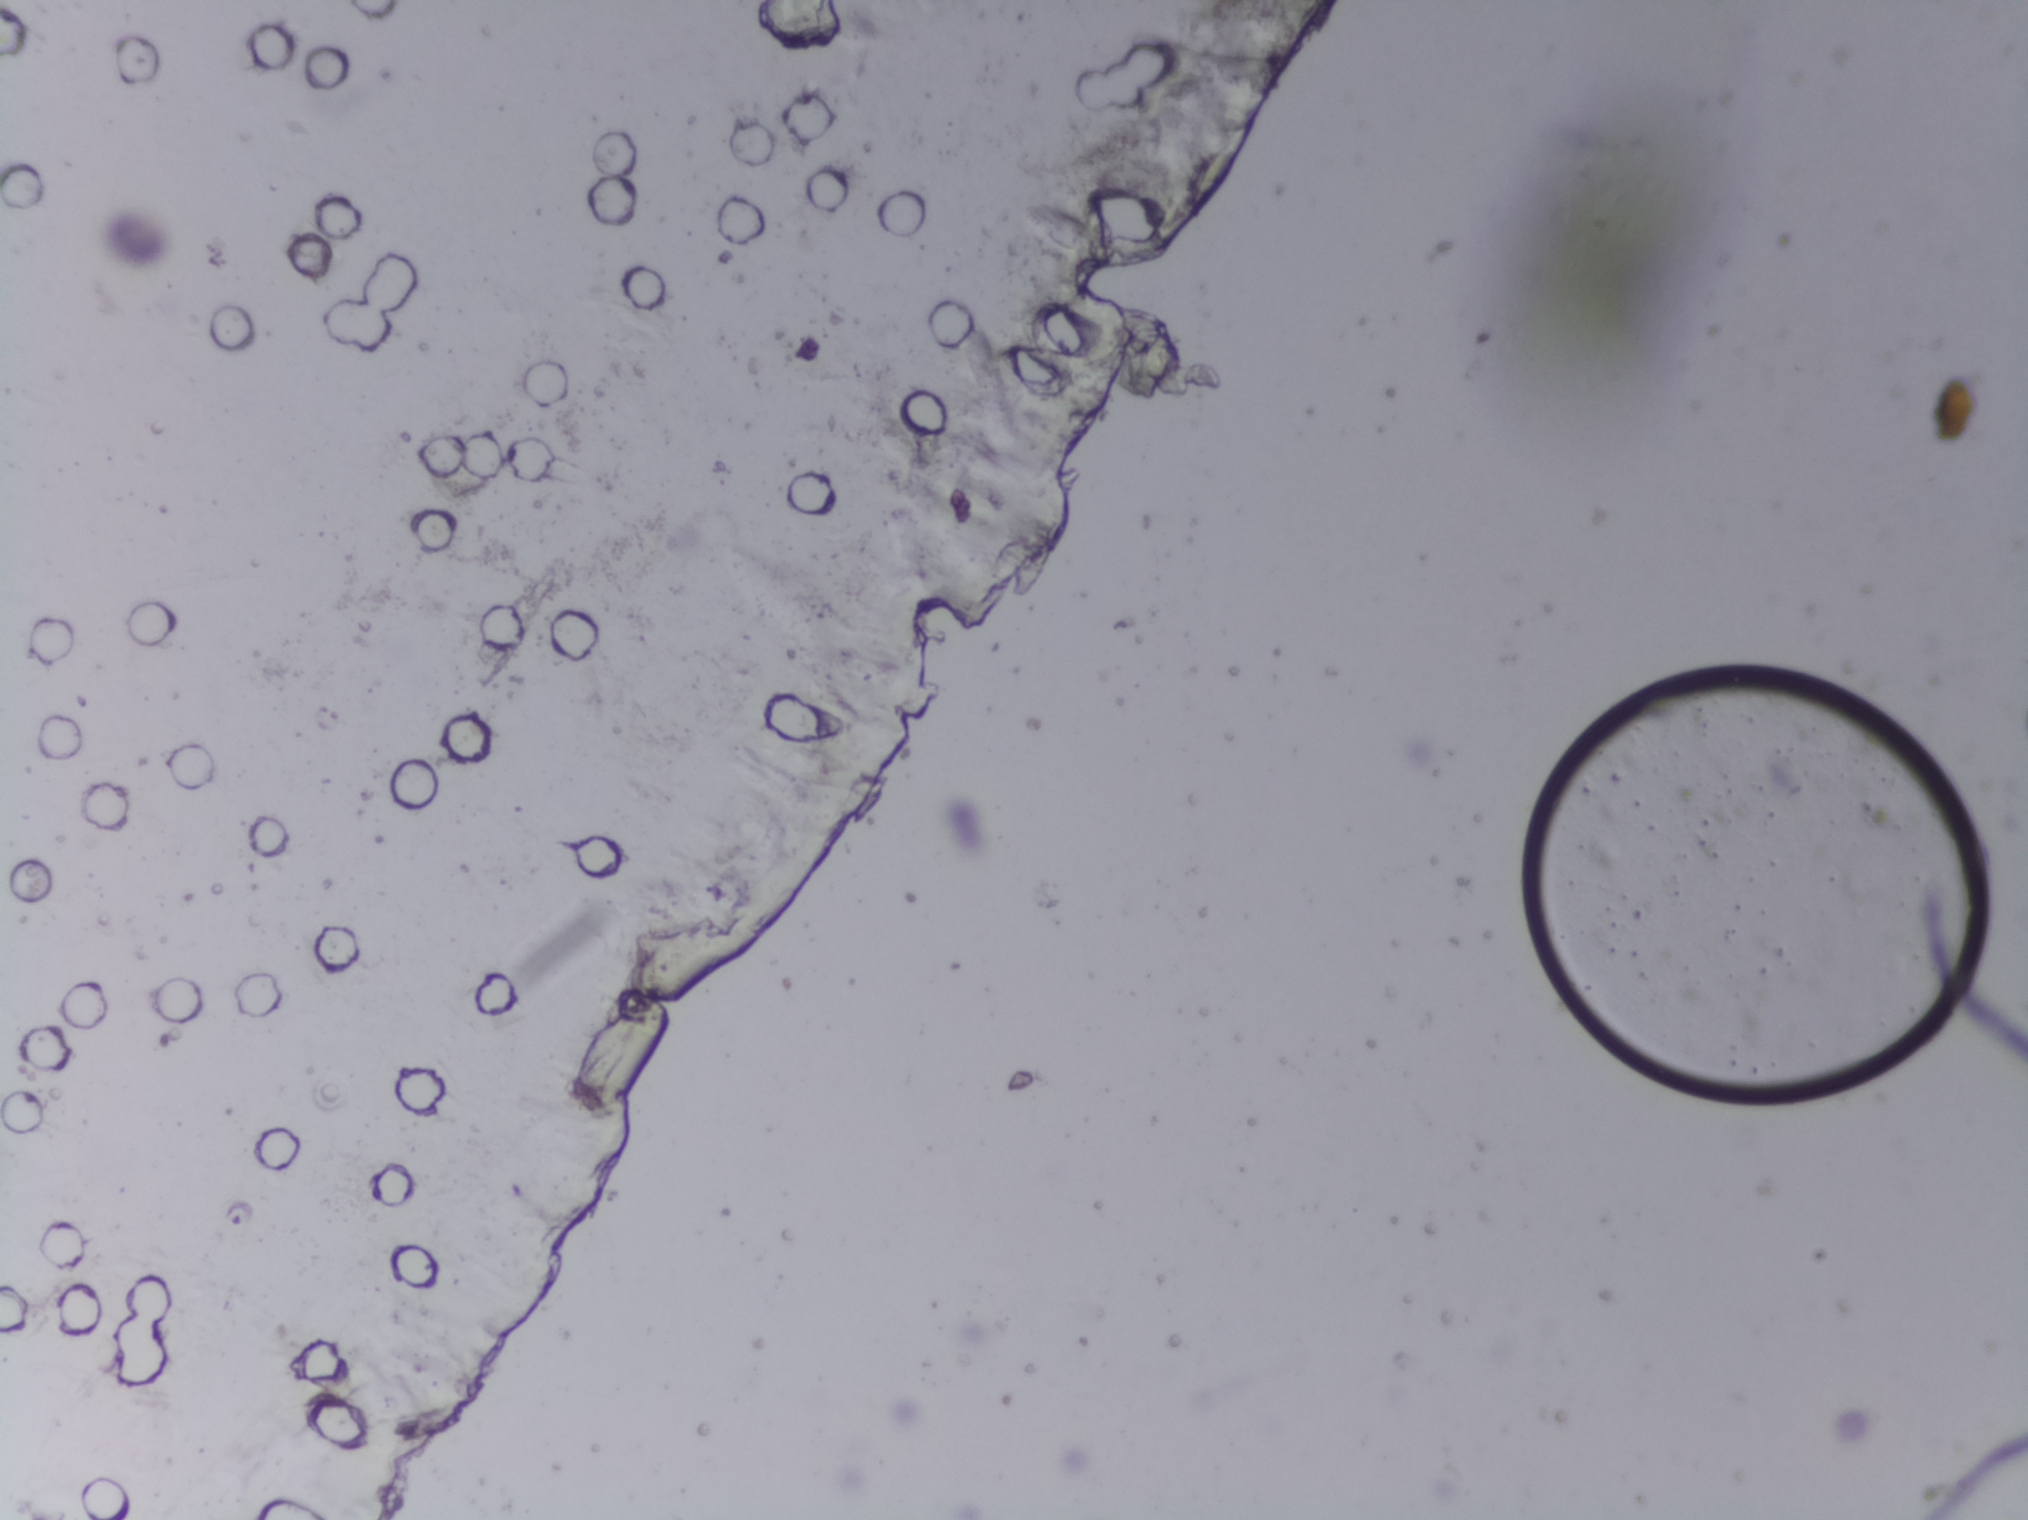
Urine filter membrane photographed through a 4× microscope objective.
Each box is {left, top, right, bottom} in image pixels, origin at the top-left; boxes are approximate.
The expert annotation outlines no Schistosoma egg in this image.